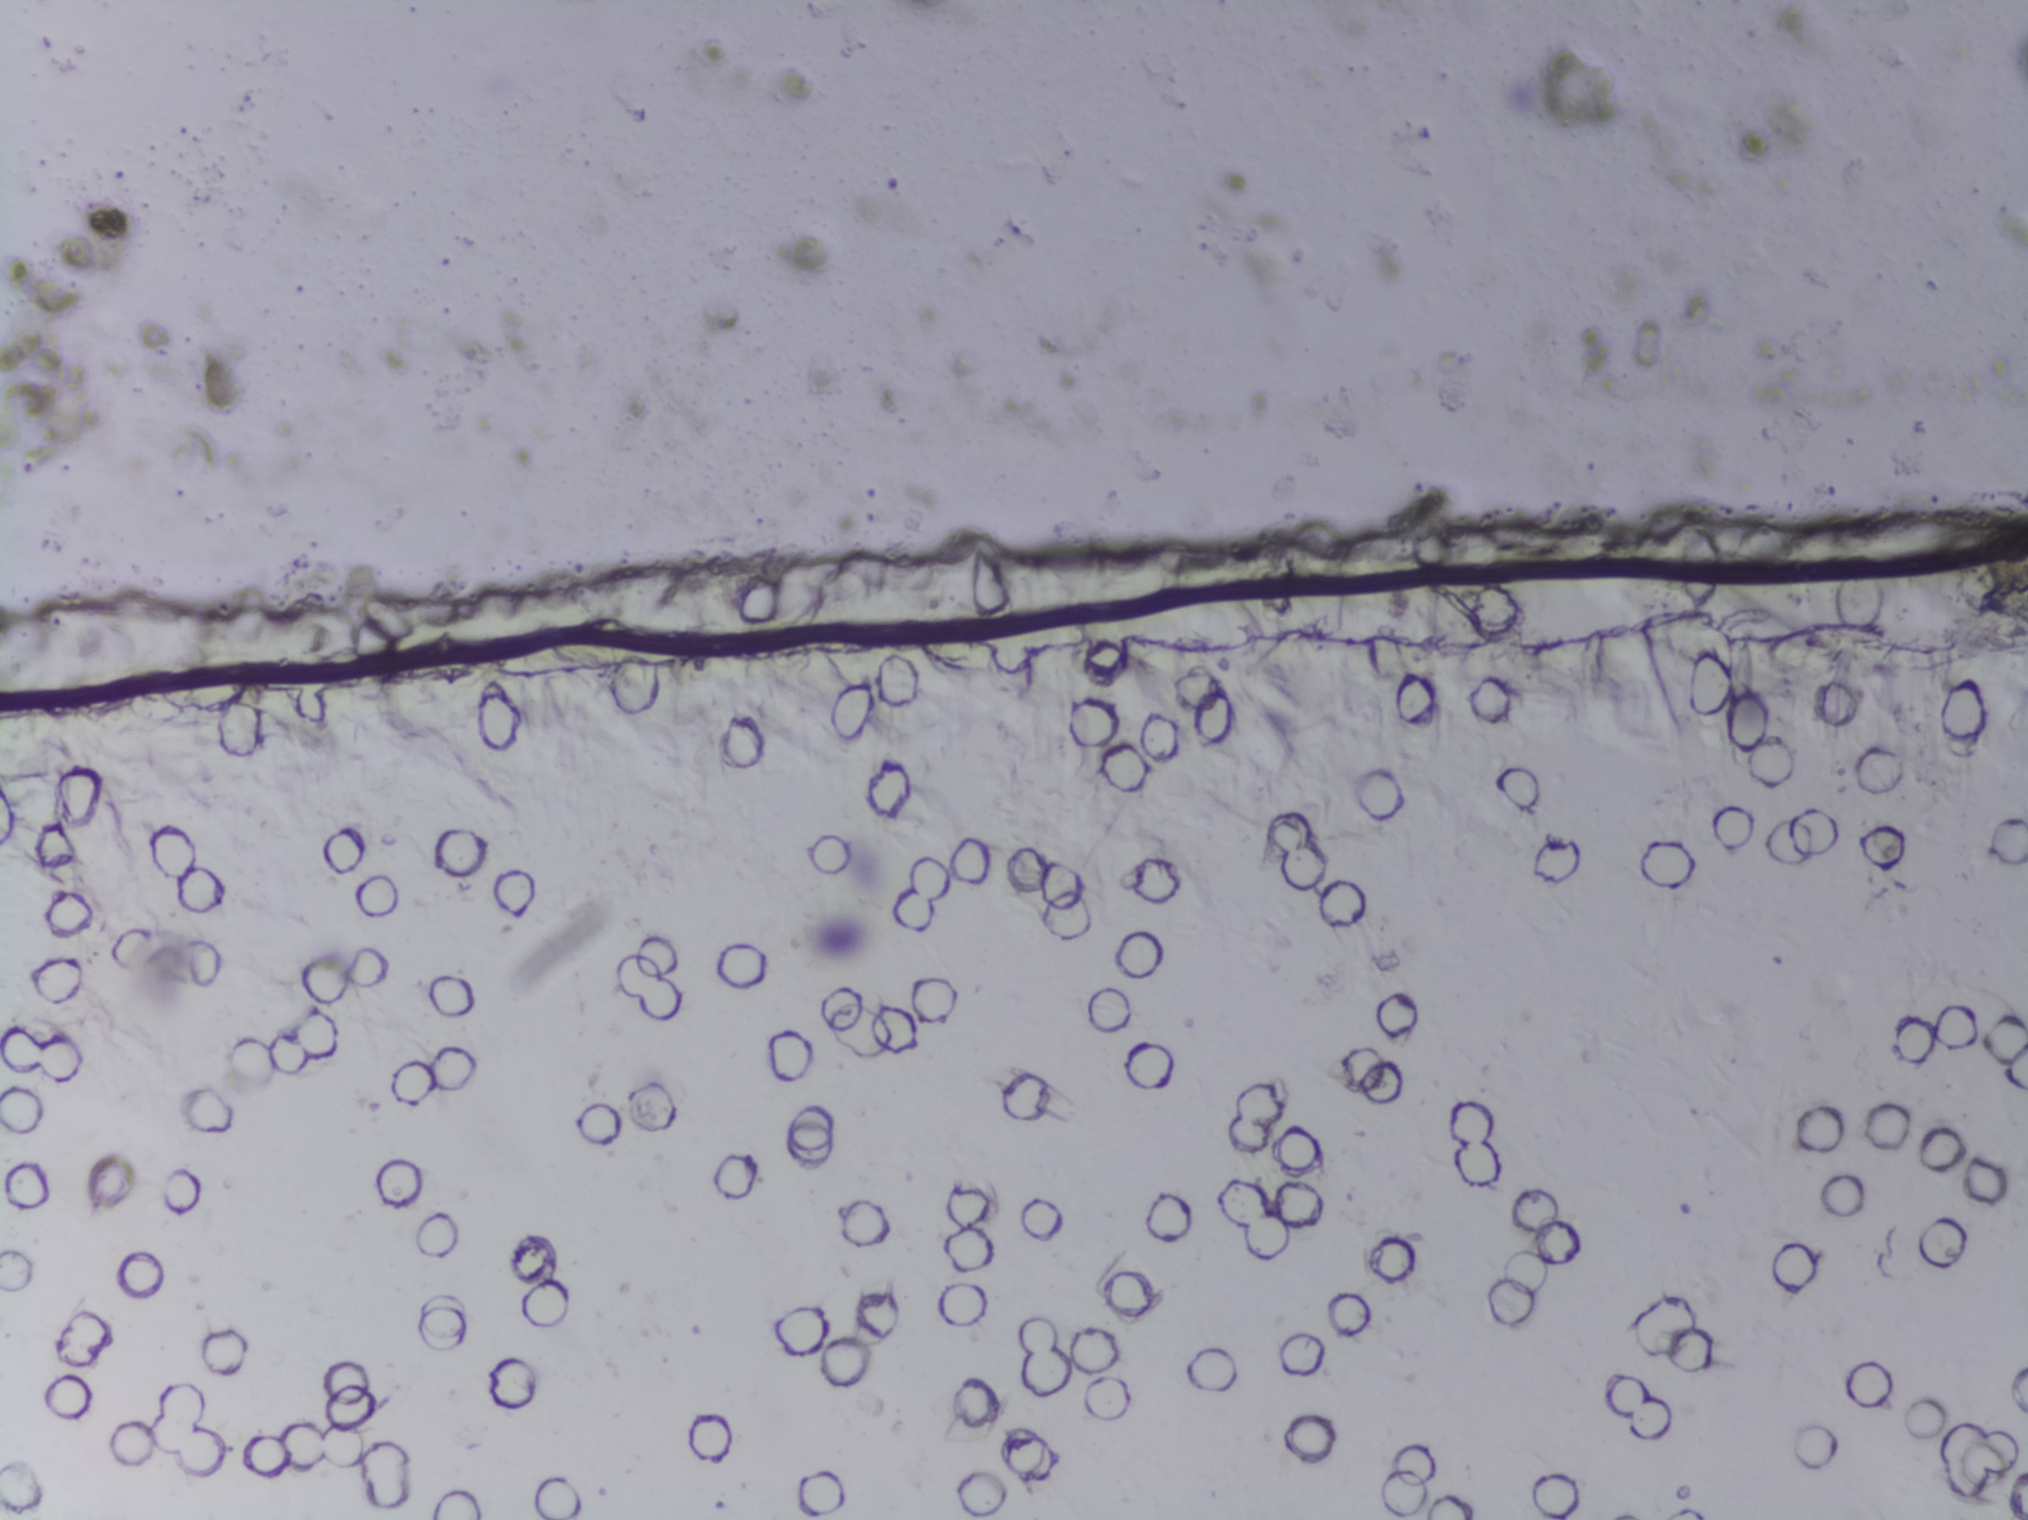
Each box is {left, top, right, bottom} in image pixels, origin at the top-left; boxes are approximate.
Schistosoma eggs: none outlined.
Photograph from an automated digital microscope: urine filter membrane, 4× objective.